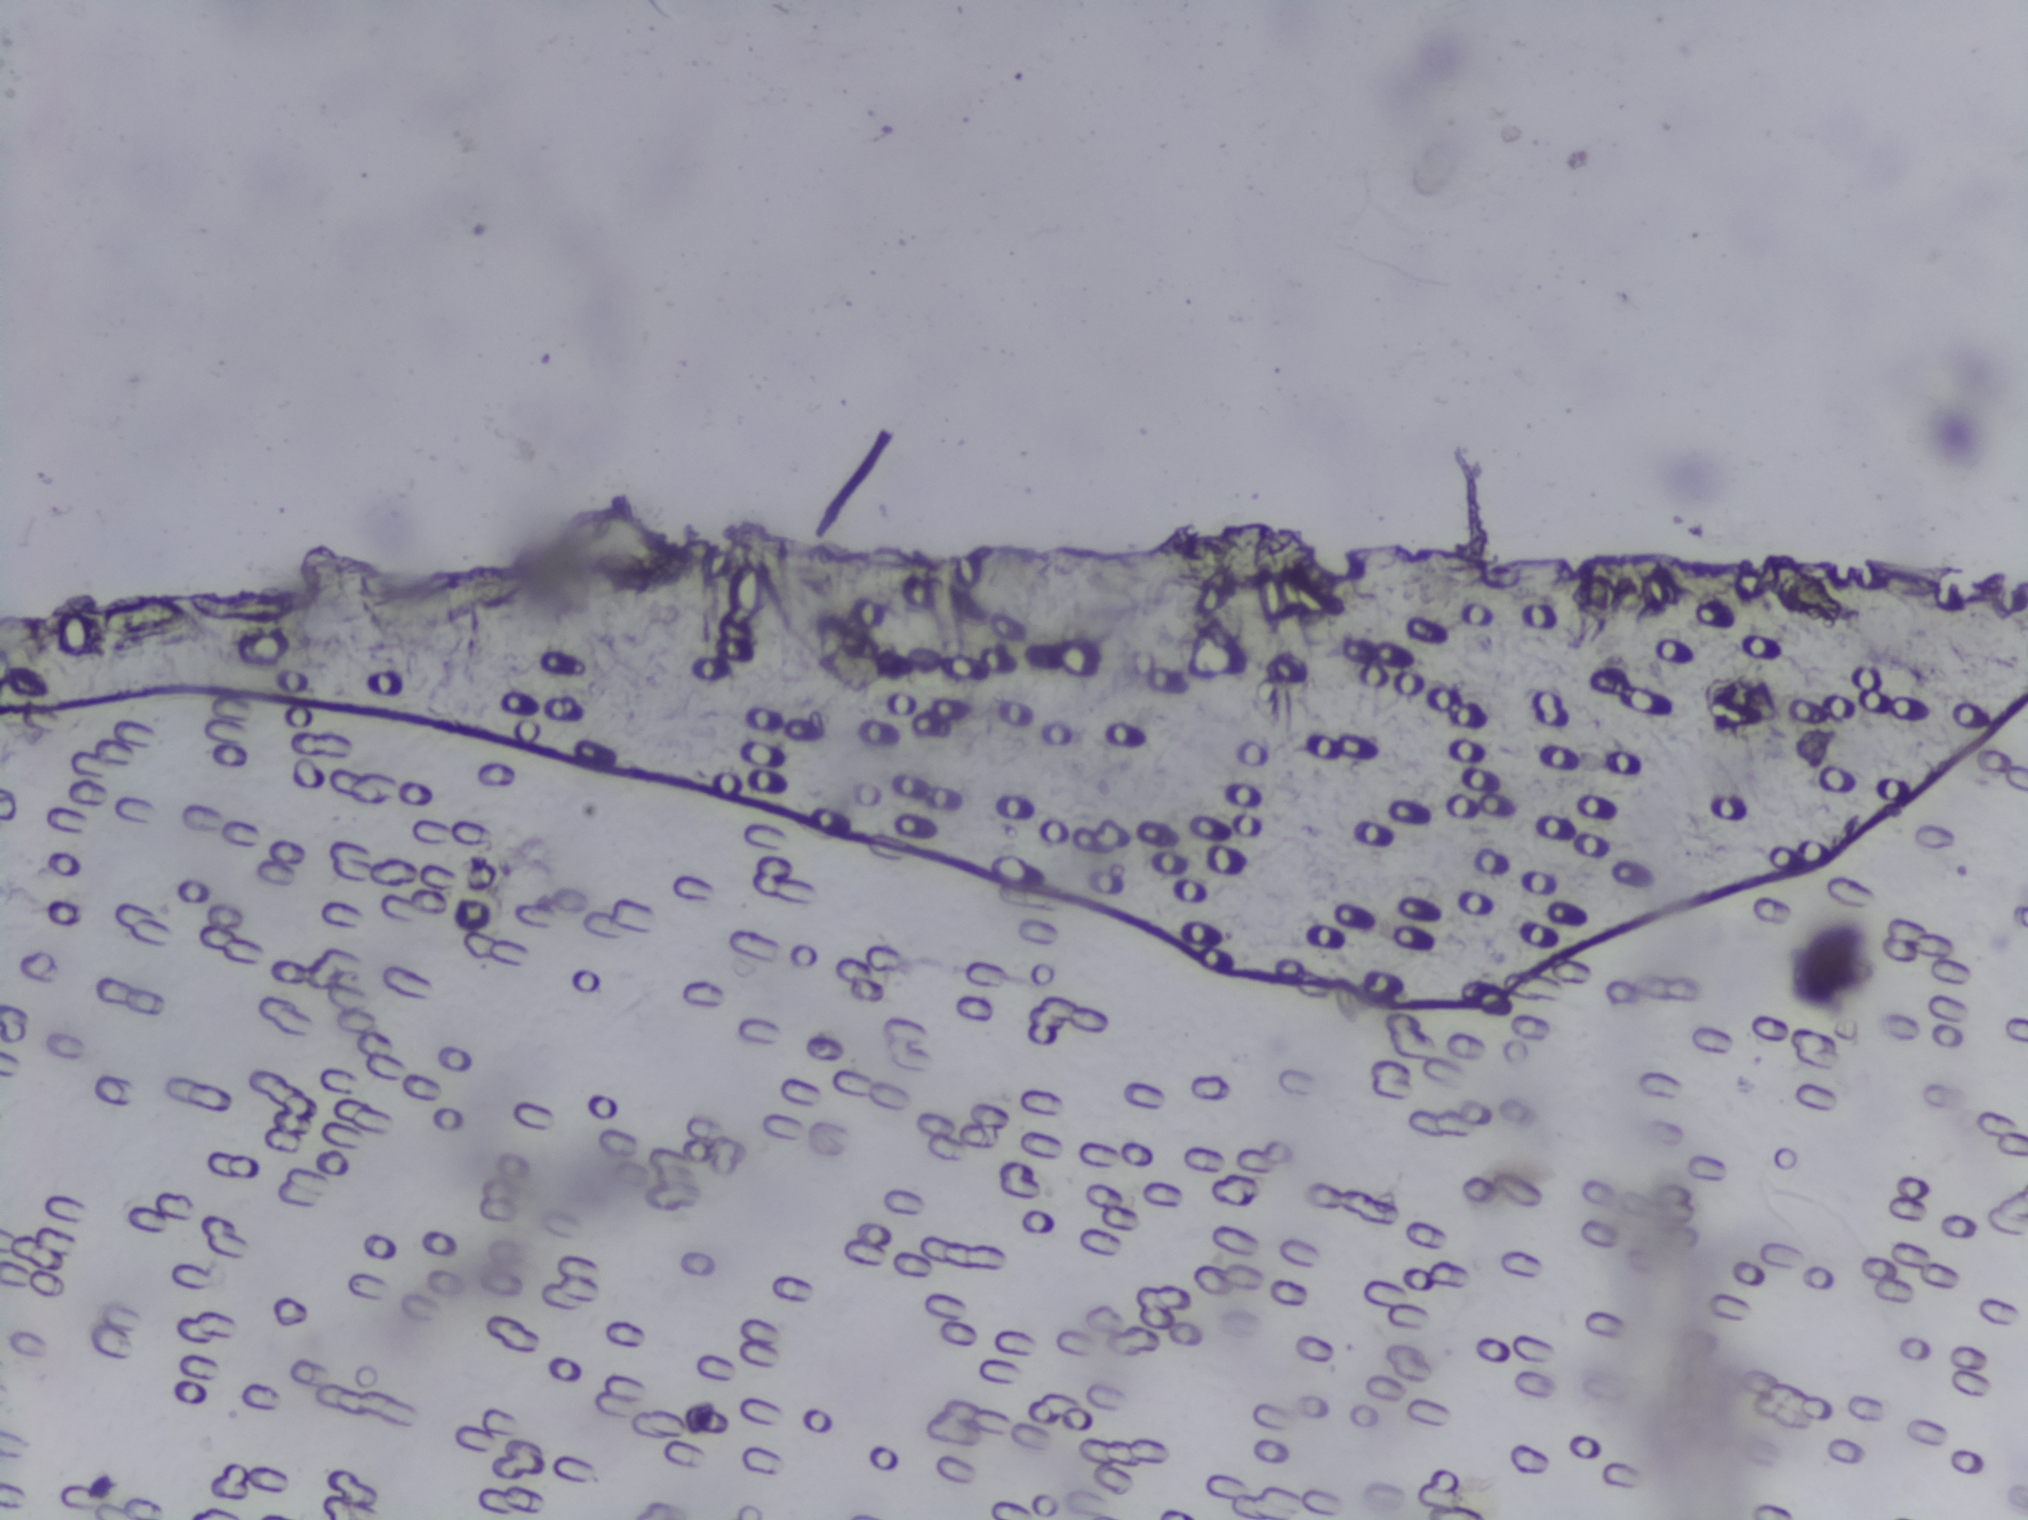
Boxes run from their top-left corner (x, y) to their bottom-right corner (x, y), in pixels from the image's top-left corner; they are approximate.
The expert annotation outlines no Schistosoma egg in this image.
Urine filter membrane photographed through a 4× microscope objective.